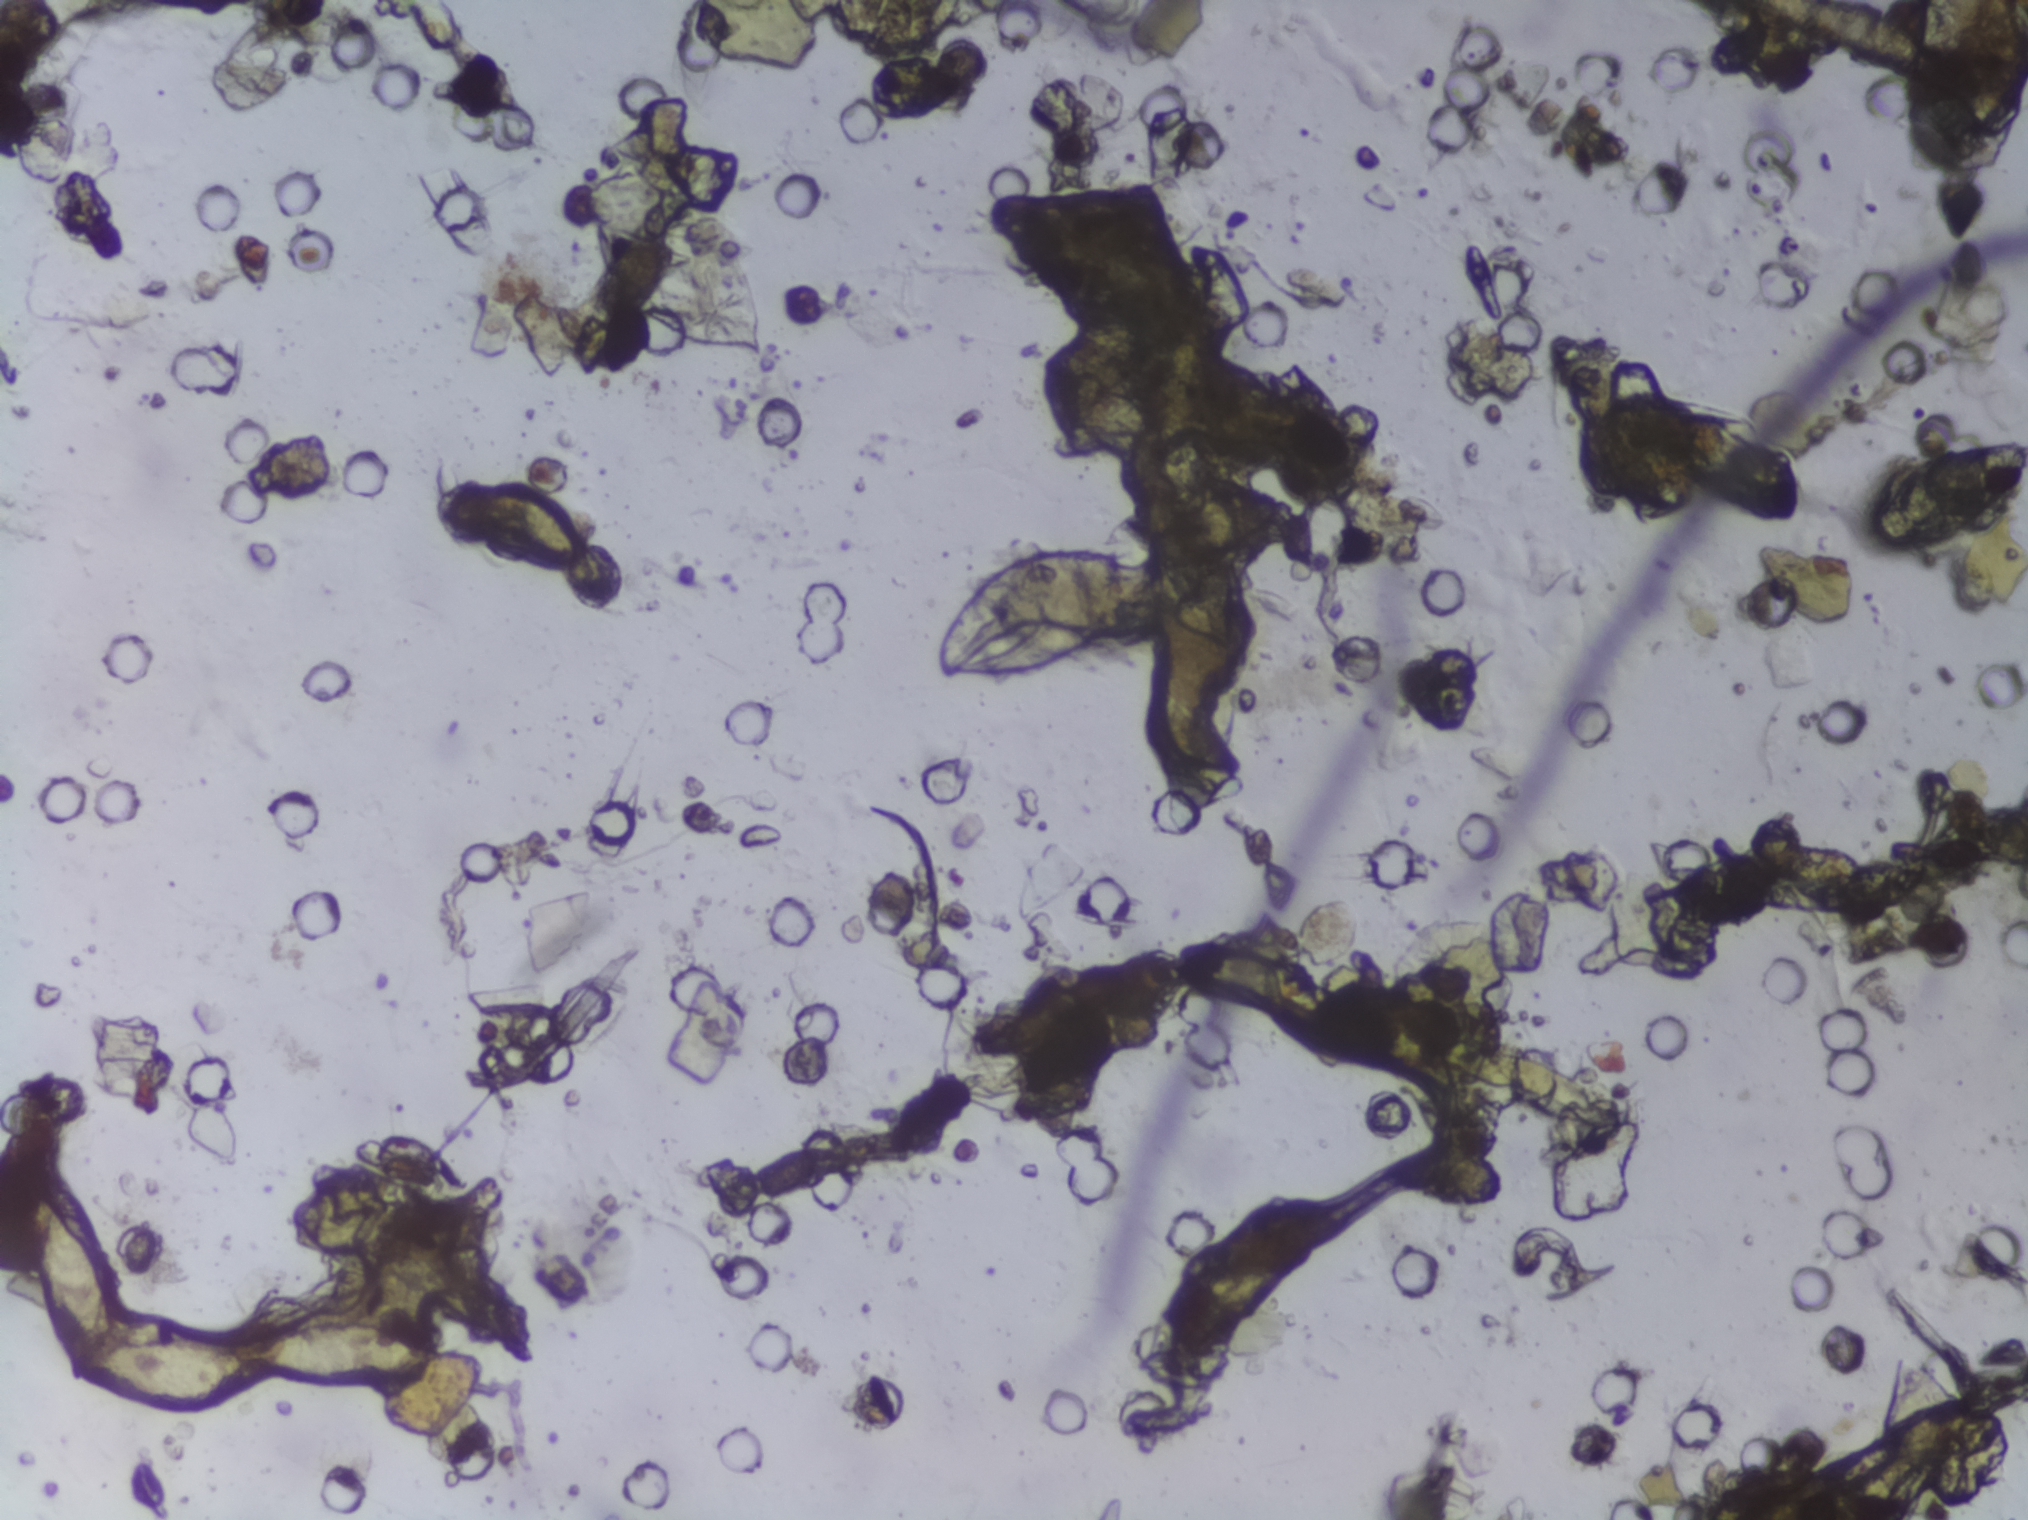
One field of view of a urine filter membrane, 4× objective, 2028 × 1520 pixels. Field of view: about 1.5 mm wide and 1.1 mm high.
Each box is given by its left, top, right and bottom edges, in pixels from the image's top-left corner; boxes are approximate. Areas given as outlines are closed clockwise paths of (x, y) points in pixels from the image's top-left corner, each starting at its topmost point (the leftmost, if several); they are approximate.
Findings: five areas outlined as Schistosoma eggs. Locations: outline (47, 1182), (80, 1195), (104, 1228), (119, 1302), (104, 1351), (138, 1339), (205, 1341), (232, 1349), (277, 1327), (351, 1315), (418, 1340), (429, 1370), (416, 1384), (382, 1395), (278, 1389), (252, 1379), (225, 1396), (185, 1407), (140, 1405), (88, 1384), (73, 1374), (84, 1360), (68, 1352), (47, 1311), (28, 1237), (28, 1206); box (left=442, top=480, right=587, bottom=570); box (left=575, top=170, right=773, bottom=366); box (left=926, top=552, right=1138, bottom=671); box (left=1864, top=432, right=2027, bottom=550) (reaching the right edge of the frame). Eggs that touch can end up inside the same outlined area. Any one outlined egg may, rarely, be S. mansoni rather than S. haematobium.